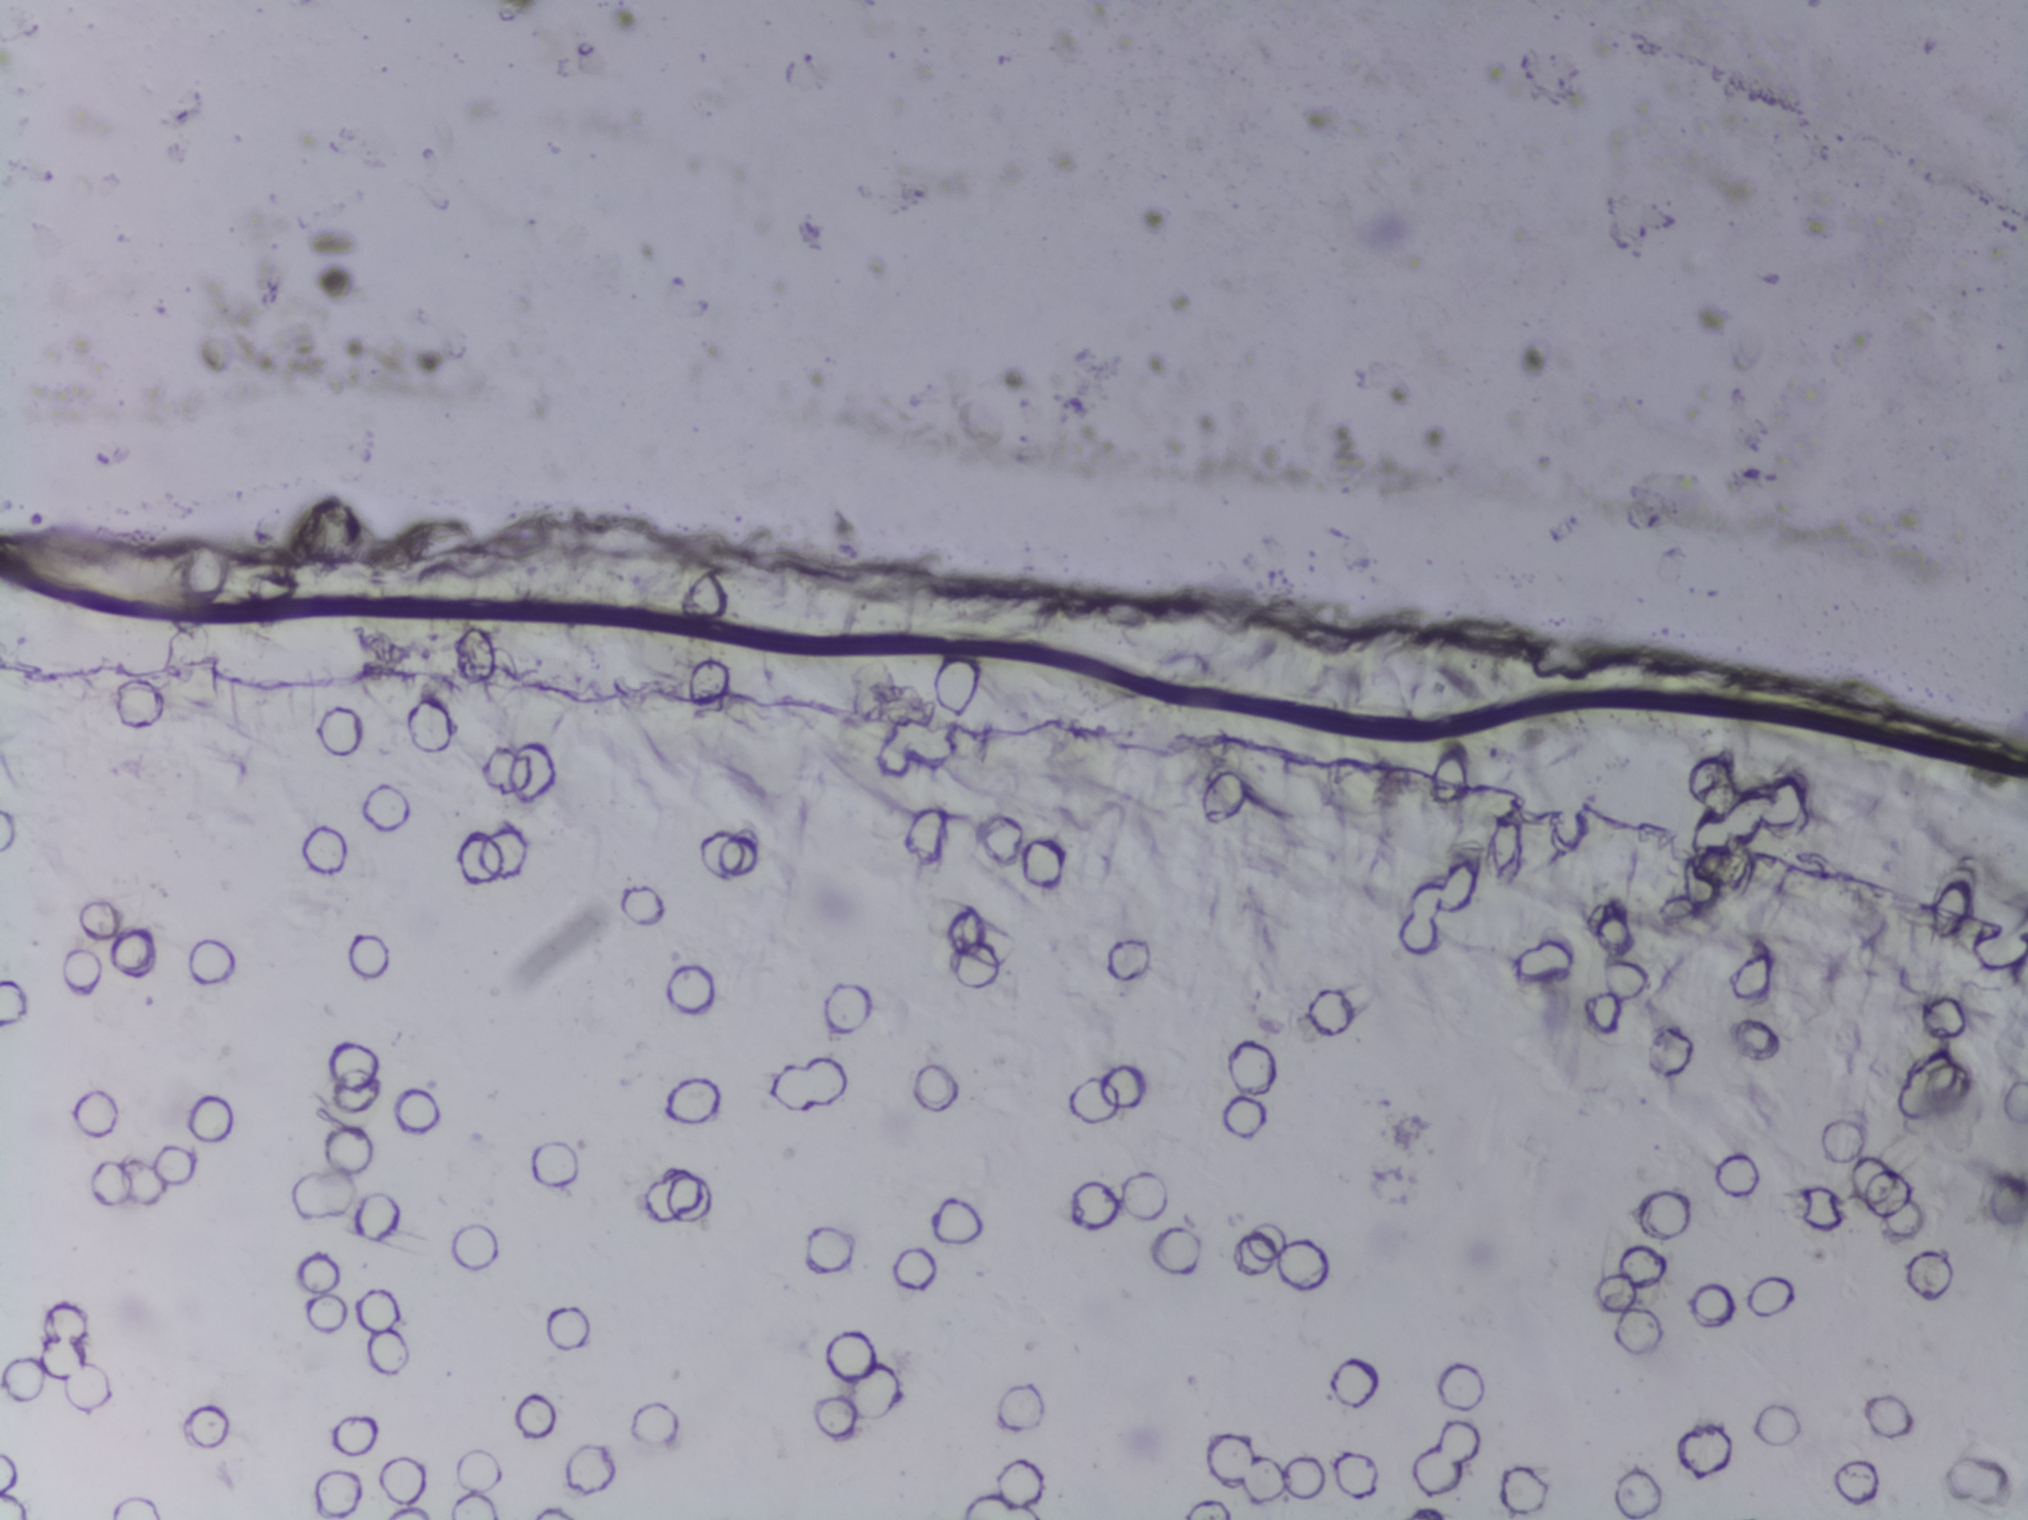
Urine filter membrane photographed through a 4× microscope objective.
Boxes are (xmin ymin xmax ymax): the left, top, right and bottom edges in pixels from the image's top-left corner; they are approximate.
The expert annotation outlines no Schistosoma egg in this image.